Urine filtration membrane under a 4× objective, photographed by an automated digital microscope.
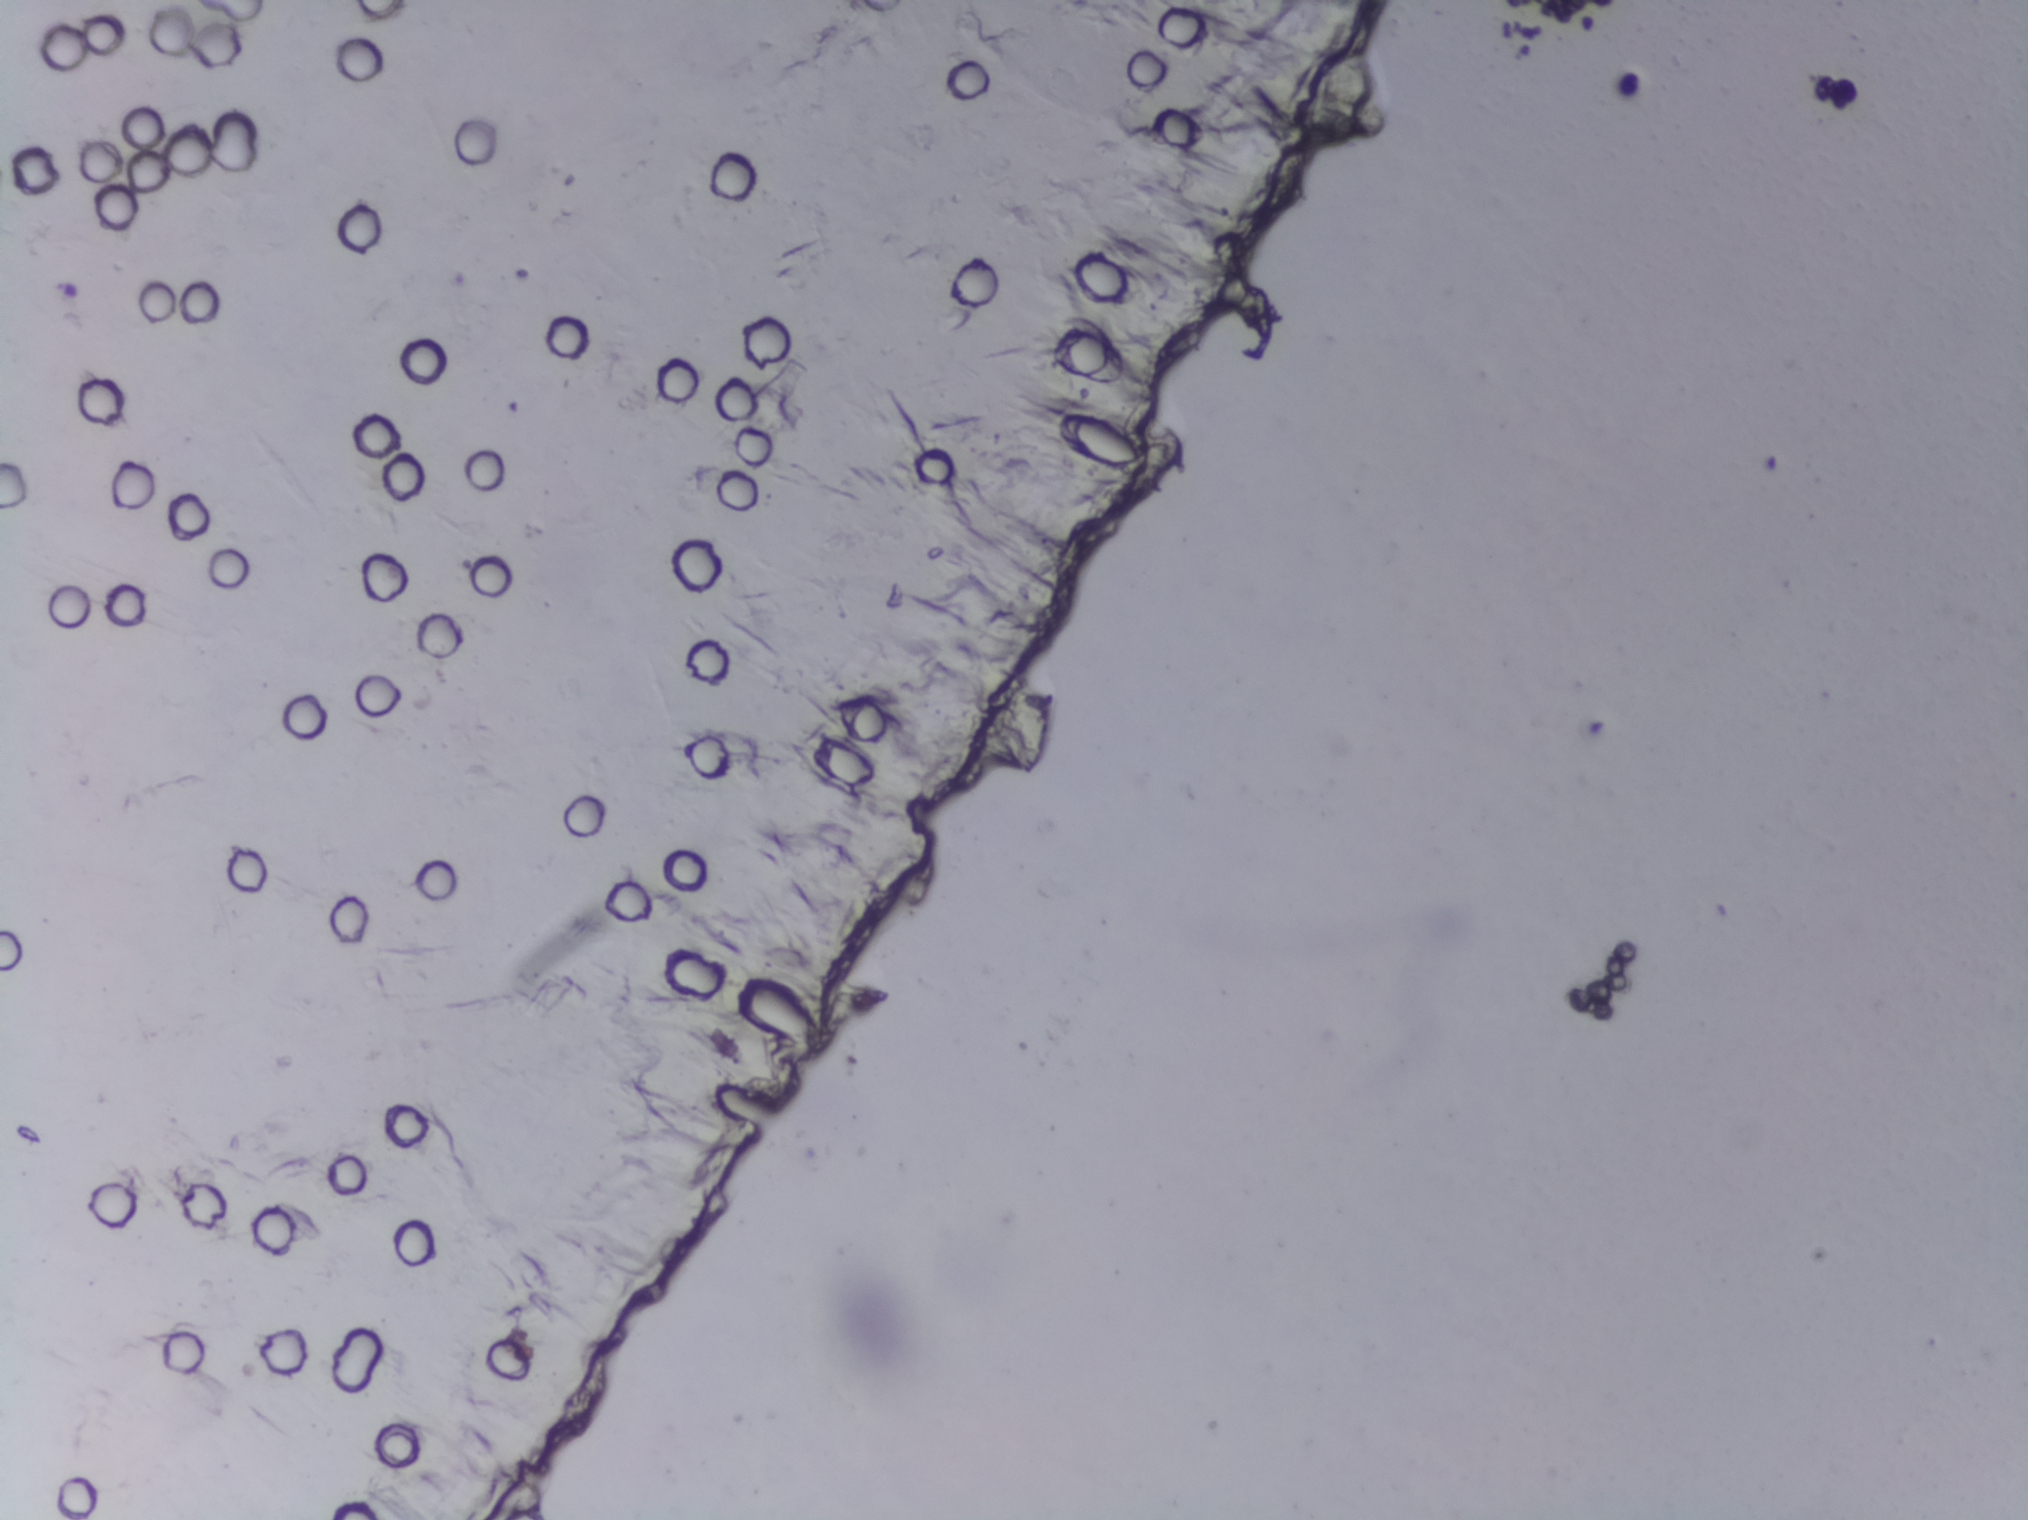
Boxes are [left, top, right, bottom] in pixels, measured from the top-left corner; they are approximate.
Schistosoma eggs: none outlined.